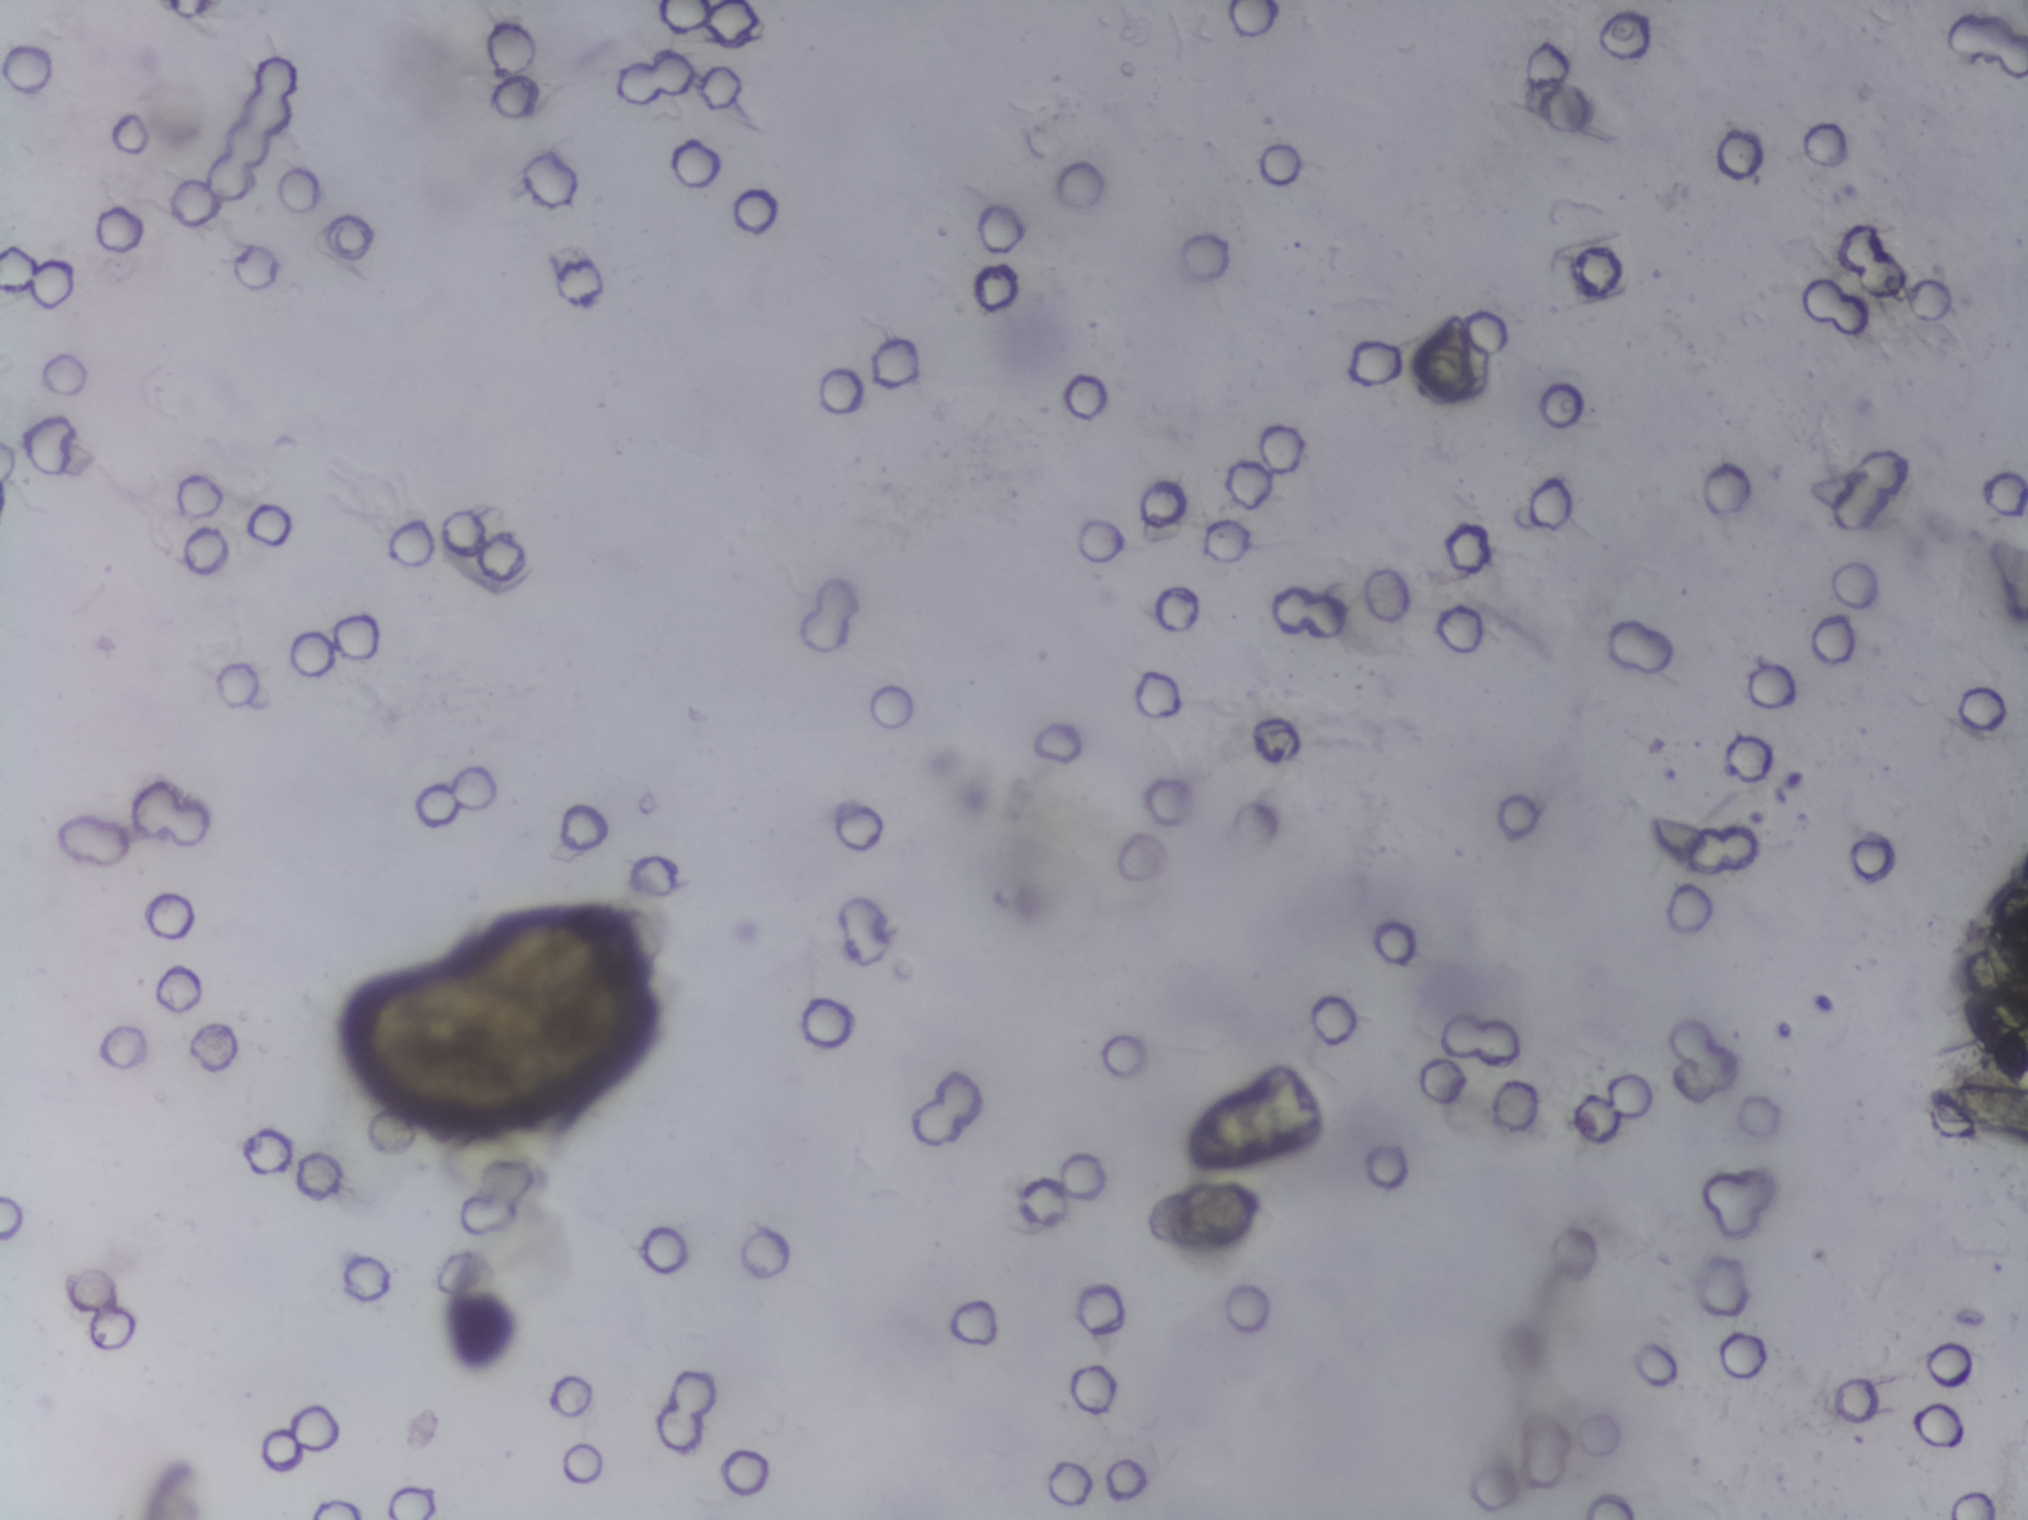
Urine filtration membrane under a 4× objective, photographed by an automated digital microscope. Field of view: about 1.5 mm wide and 1.1 mm high.
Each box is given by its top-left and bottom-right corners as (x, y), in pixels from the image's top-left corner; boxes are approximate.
No Schistosoma egg is outlined in this image's expert annotation.